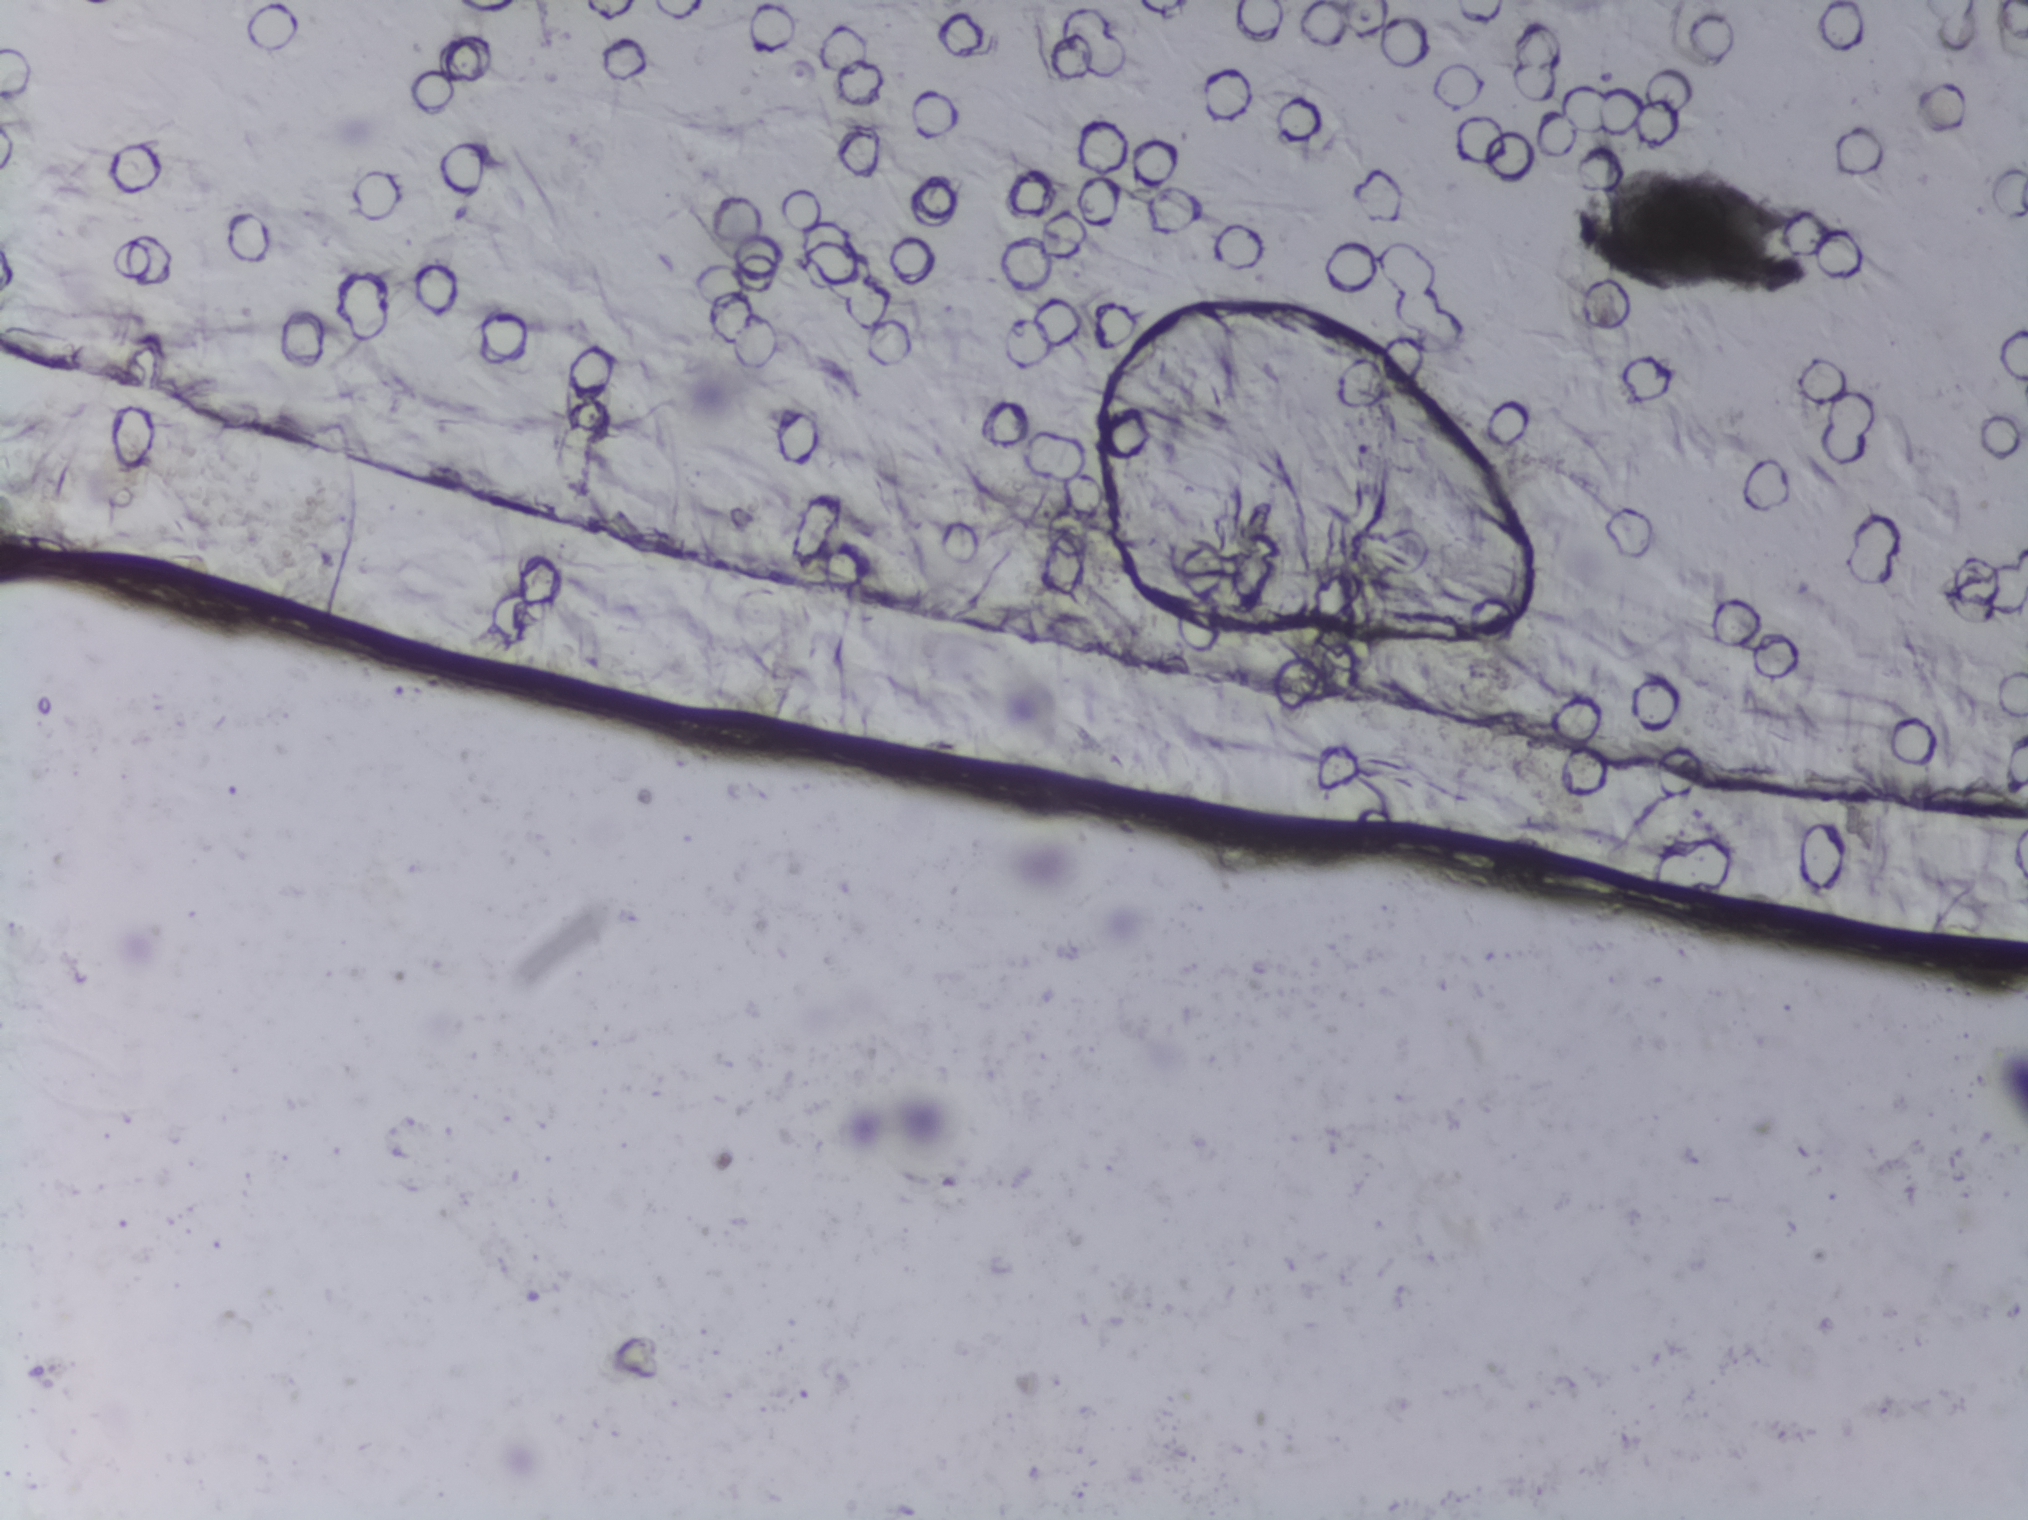
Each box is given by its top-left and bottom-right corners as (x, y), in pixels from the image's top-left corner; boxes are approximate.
The expert annotation marks no Schistosoma egg in this field of view.
Photomicrograph of a urine filtration membrane, 4× objective. The image covers about 1.5 × 1.1 mm of the membrane.